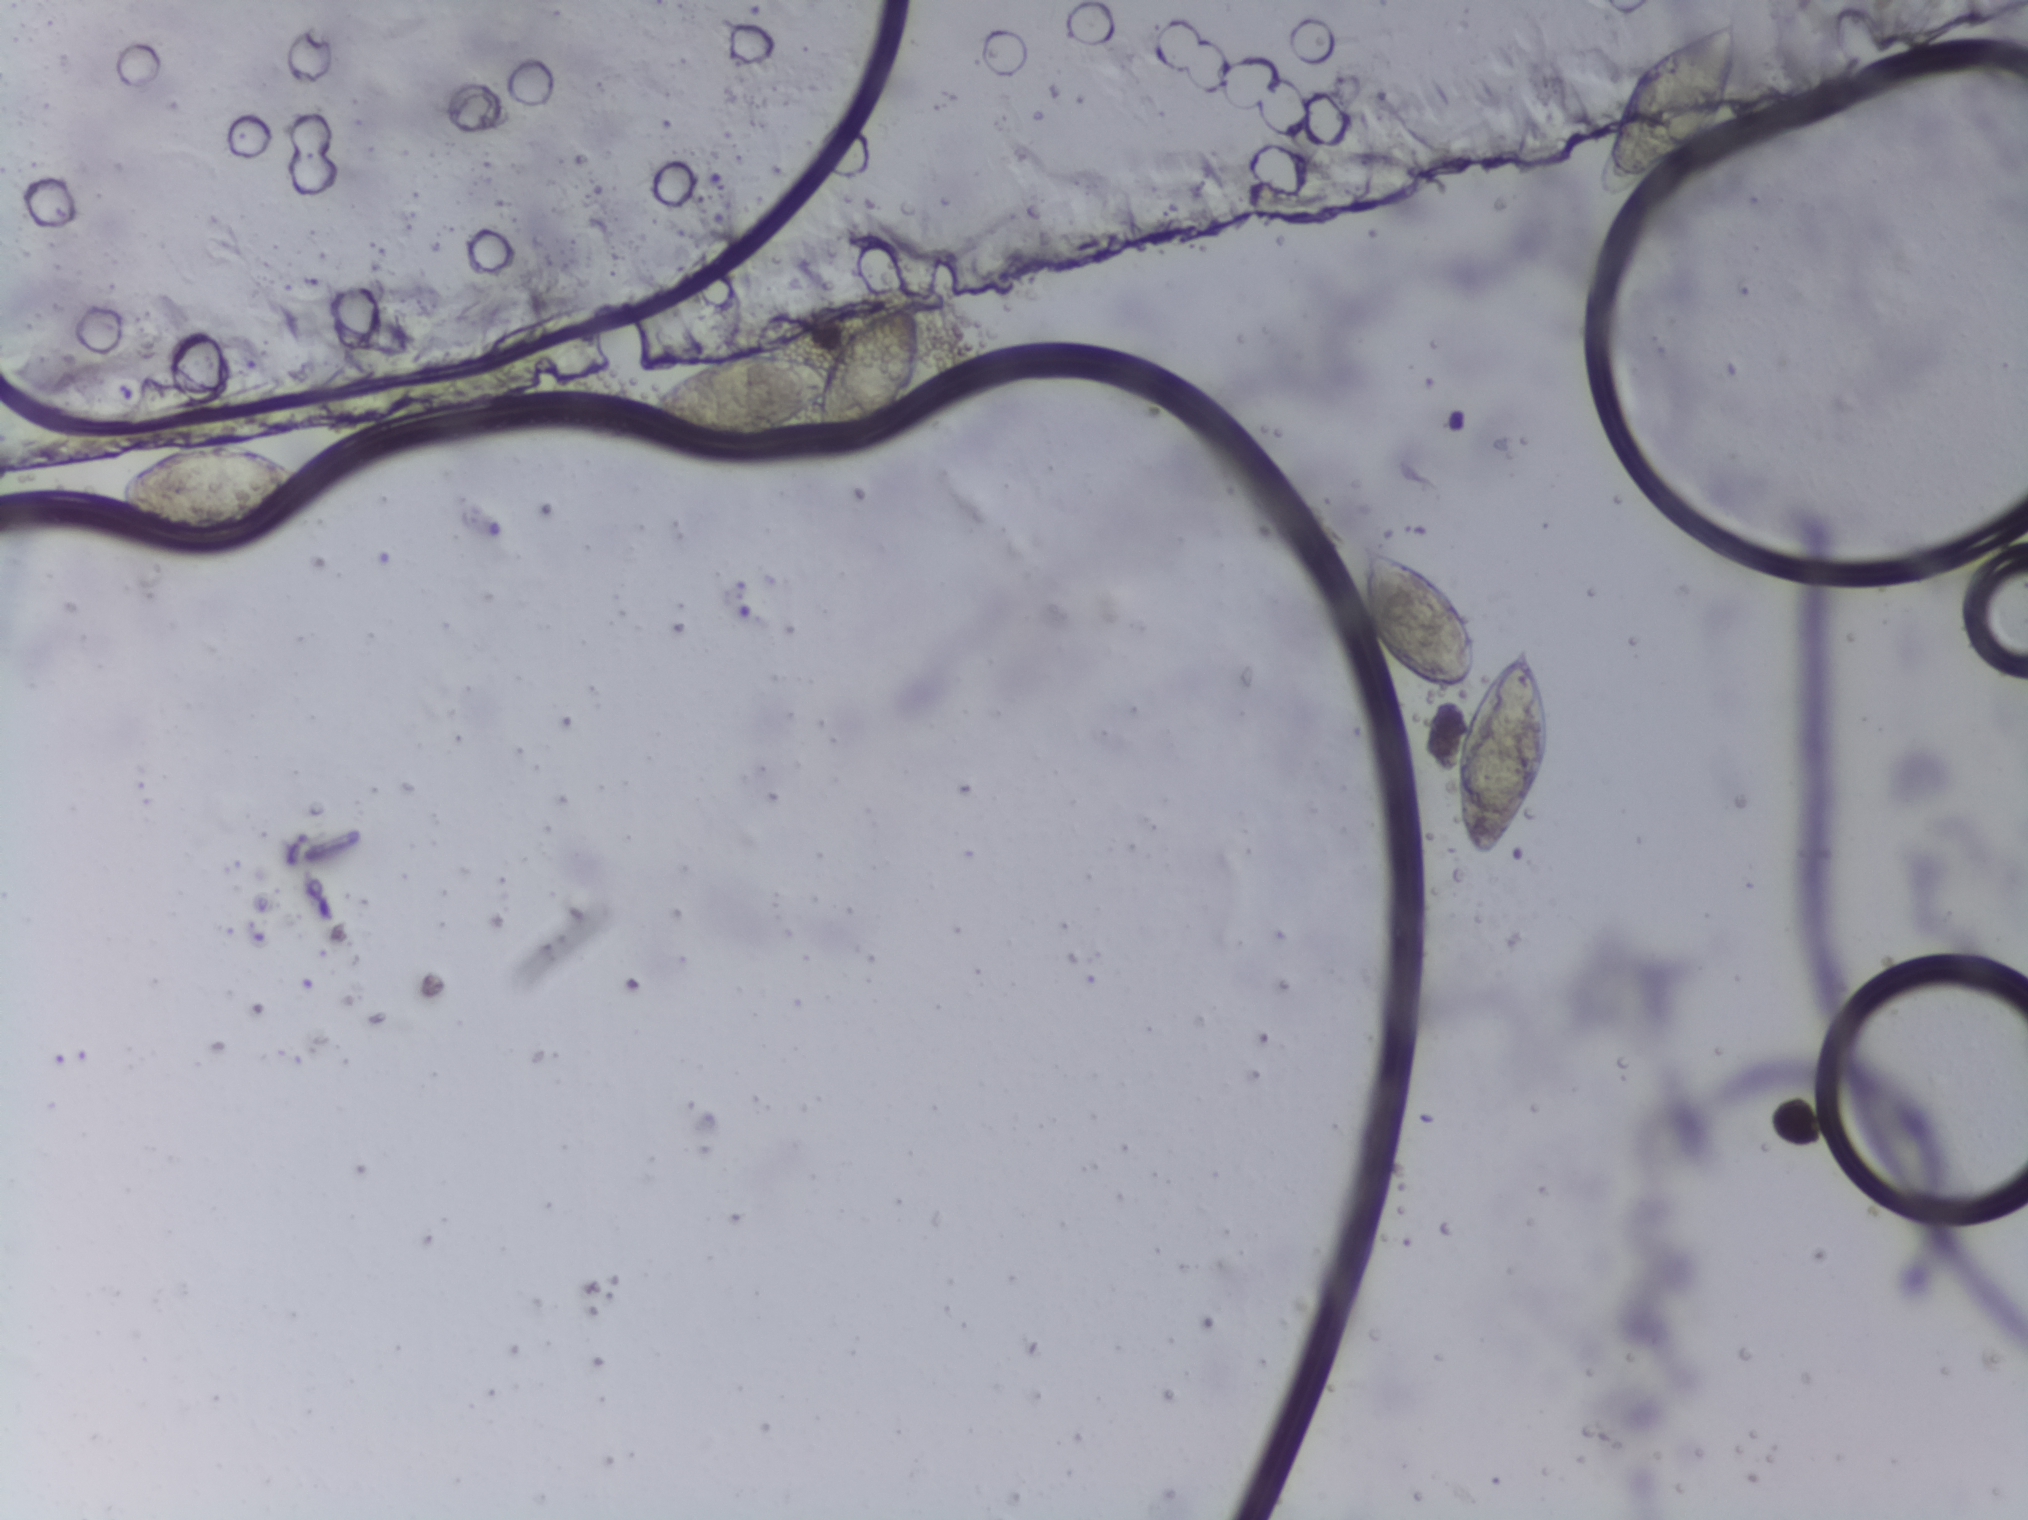
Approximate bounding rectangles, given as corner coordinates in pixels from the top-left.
Areas outlined as Schistosoma eggs, left to right:
1. (x1=116, y1=440, x2=311, y2=546)
2. (x1=644, y1=299, x2=920, y2=446)
3. (x1=1366, y1=546, x2=1481, y2=689)
4. (x1=1451, y1=646, x2=1551, y2=861)
5. (x1=1597, y1=14, x2=1739, y2=198)
A single outlined area may contain several eggs.
Photograph from an automated digital microscope: urine filter membrane, 4× objective.